Urine filtration membrane under a 4× objective, photographed by an automated digital microscope.
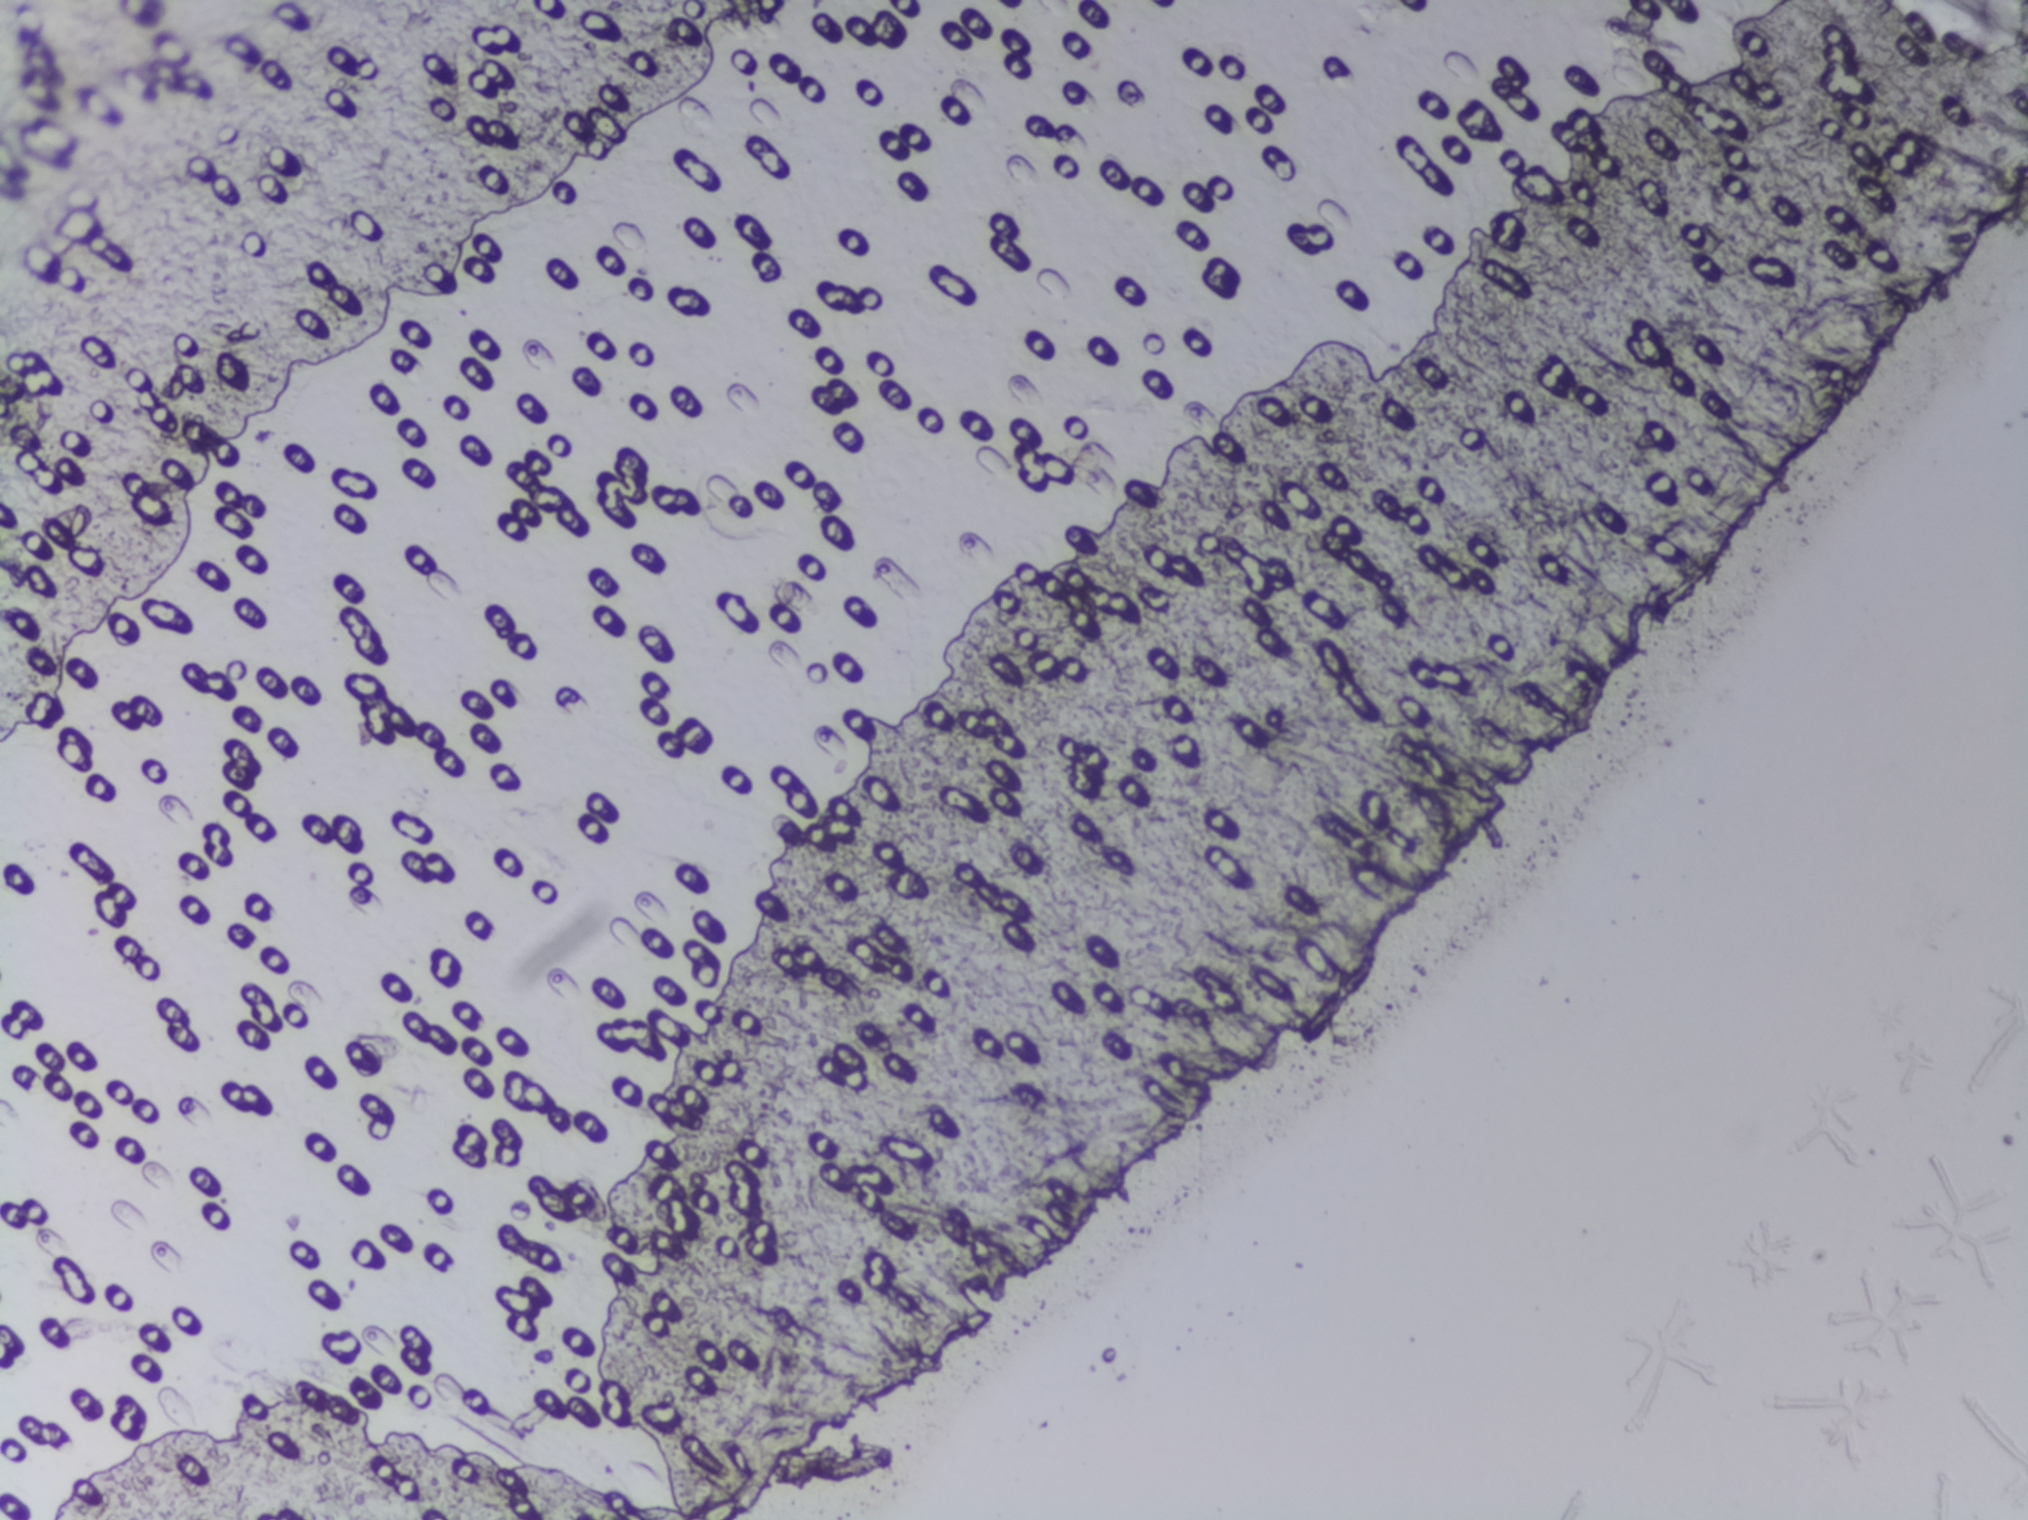
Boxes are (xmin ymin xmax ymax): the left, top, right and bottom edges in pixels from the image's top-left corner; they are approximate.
The expert annotation outlines no Schistosoma egg in this image.